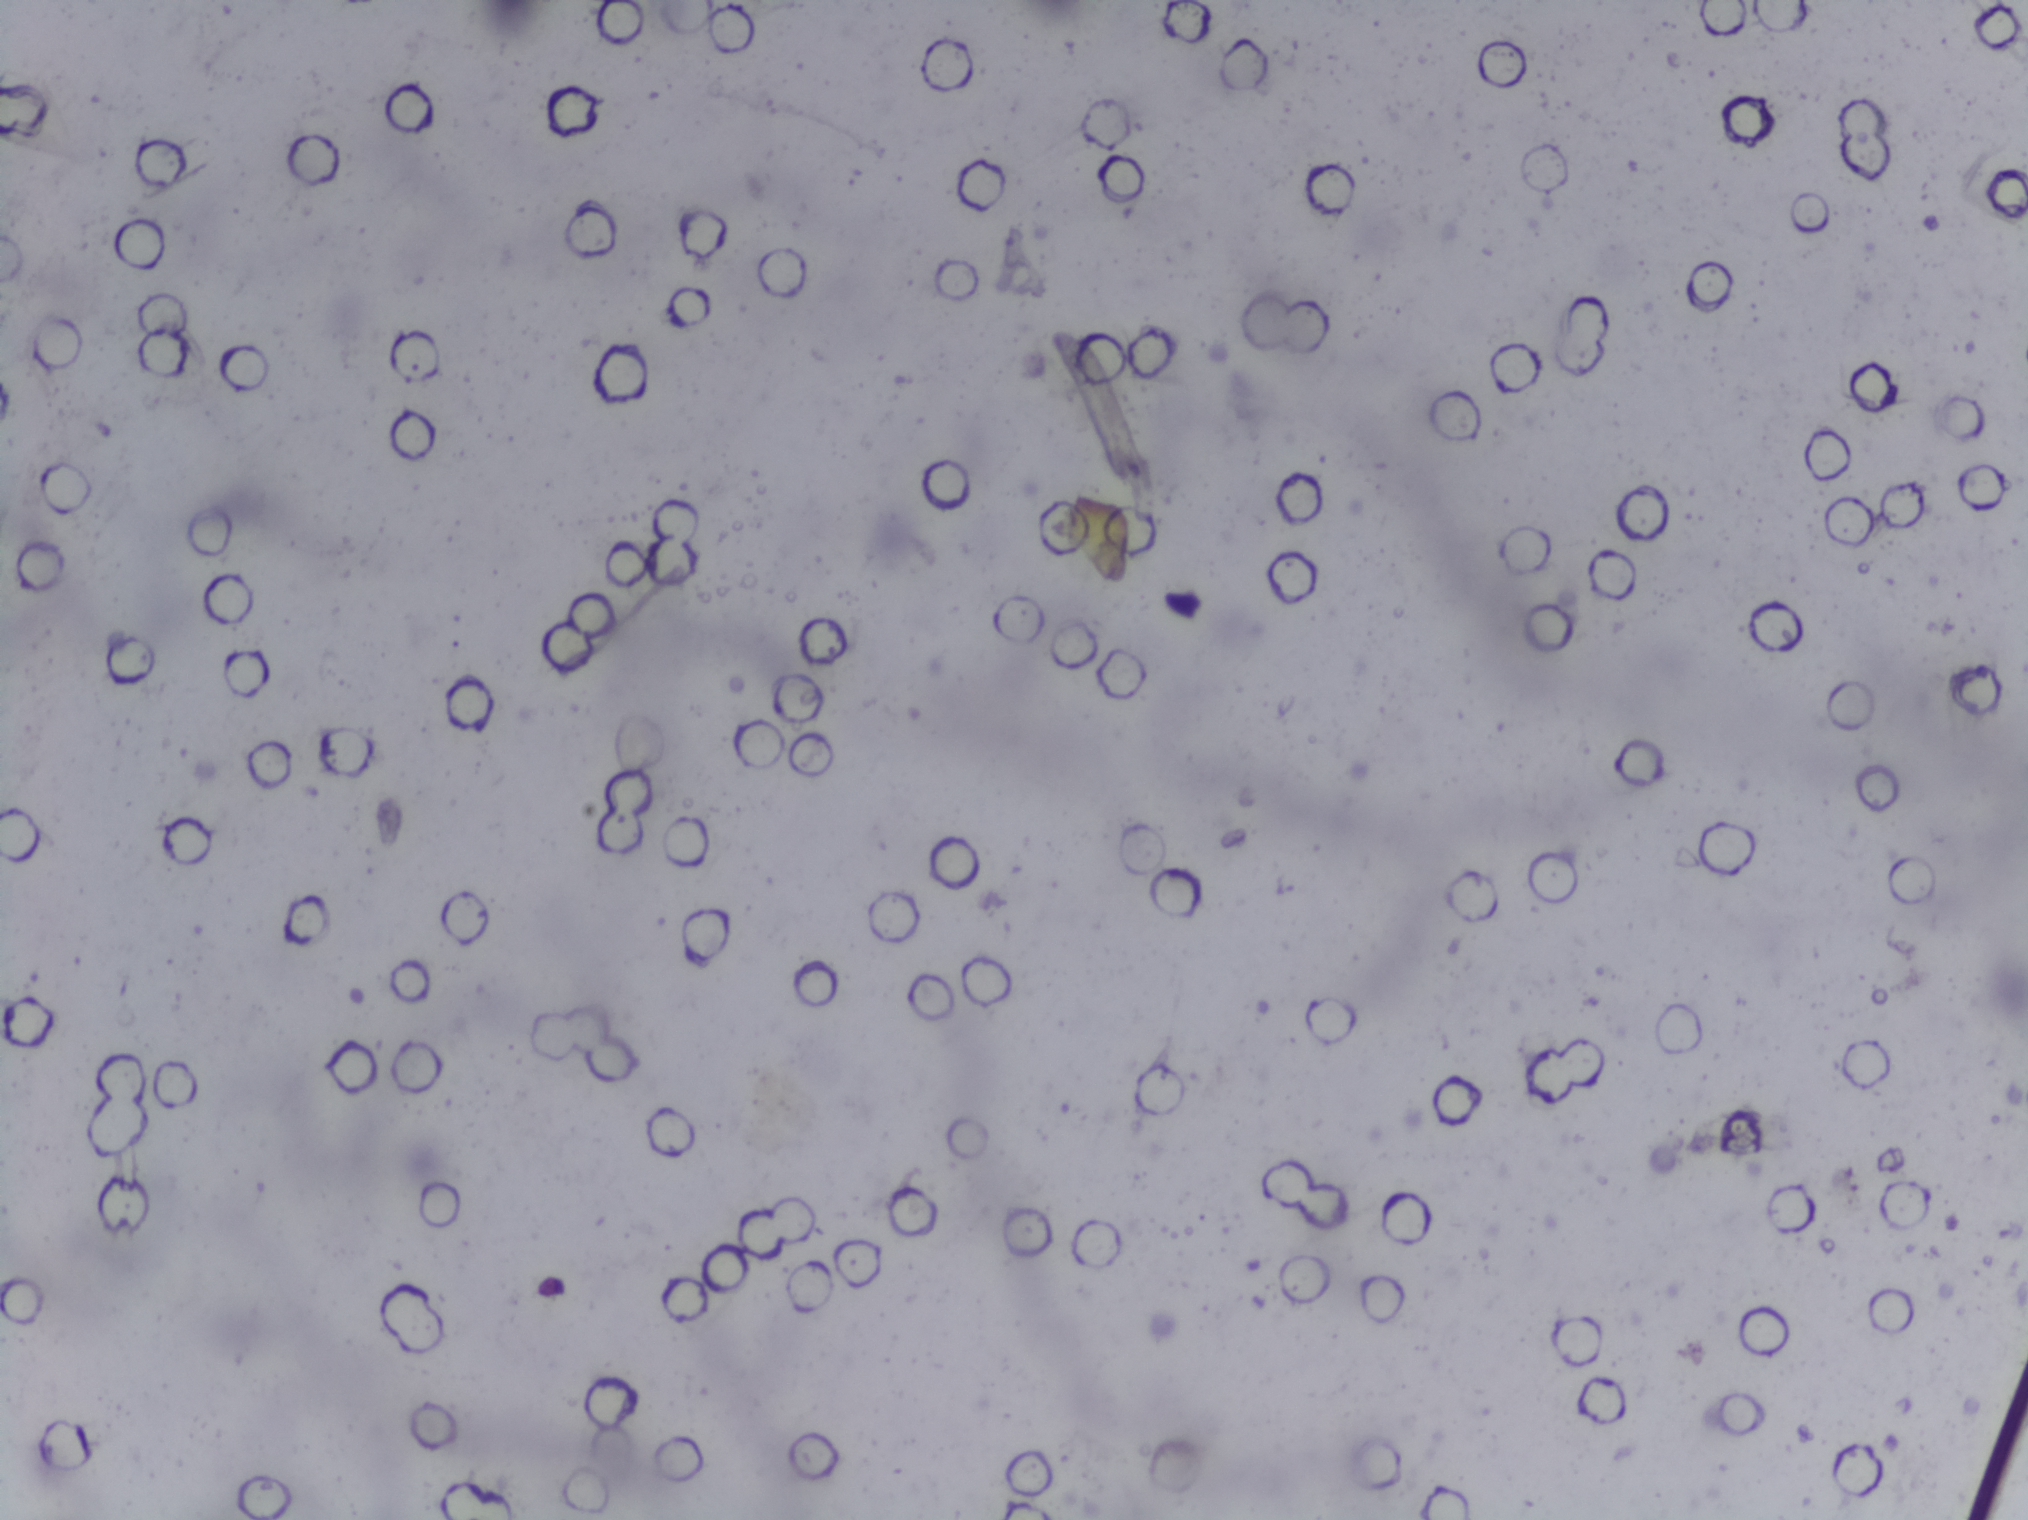
Urine filtration membrane under a 4× objective, photographed by an automated digital microscope.
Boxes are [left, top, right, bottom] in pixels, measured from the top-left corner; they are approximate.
The expert annotation outlines no Schistosoma egg in this image.